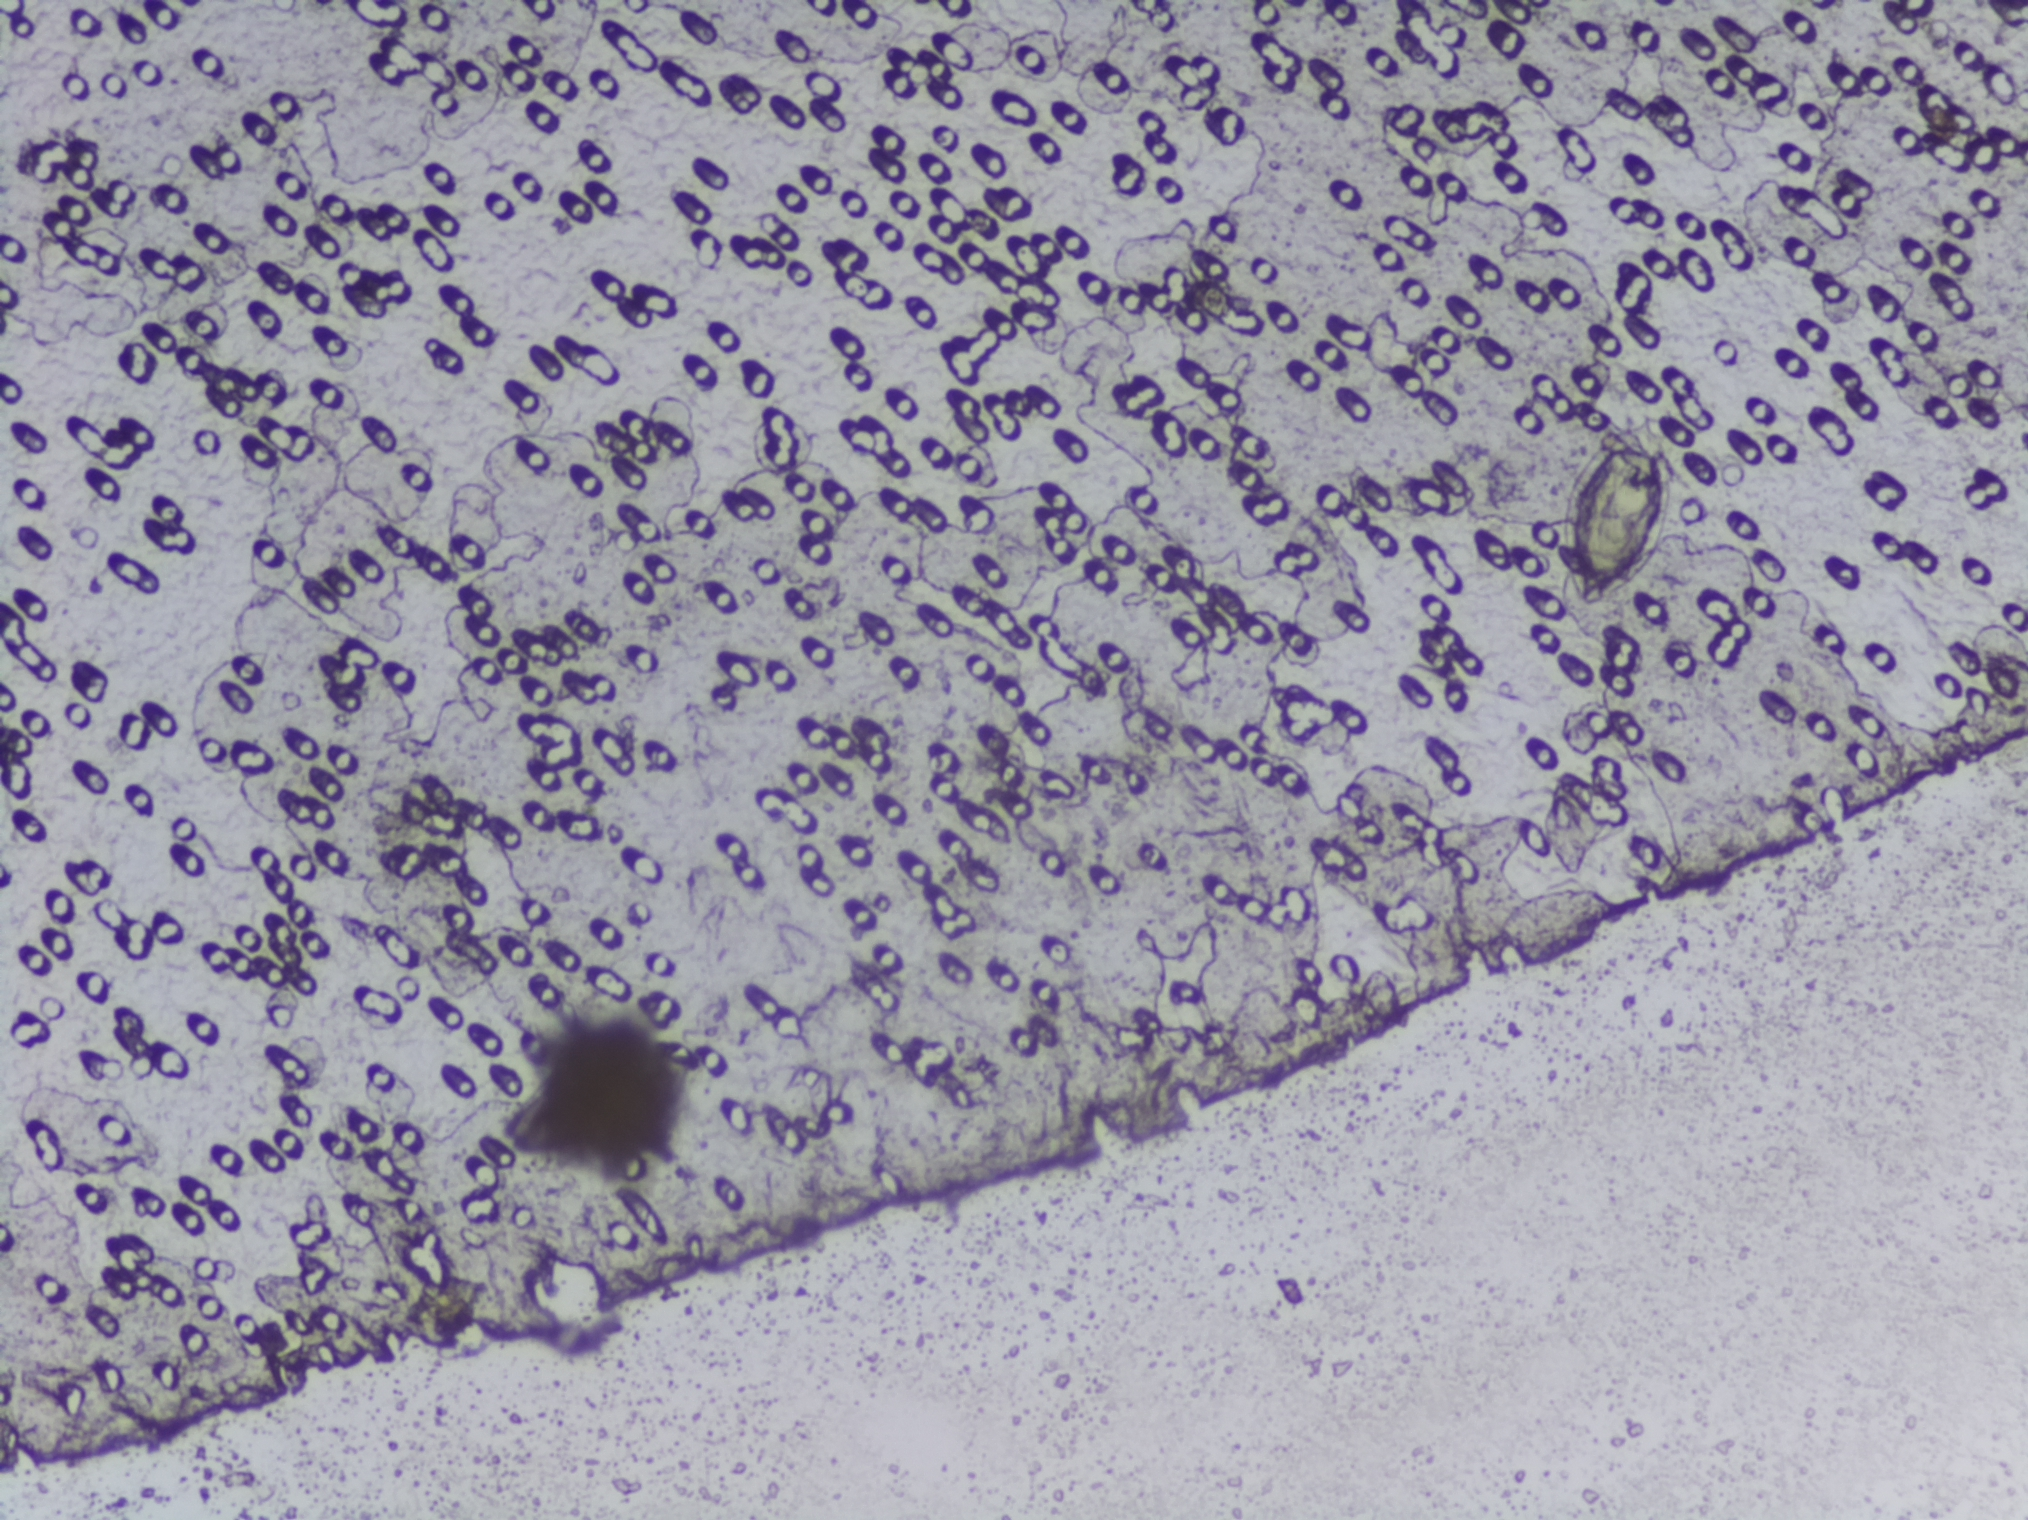
Photomicrograph of a urine filtration membrane, 4× objective.
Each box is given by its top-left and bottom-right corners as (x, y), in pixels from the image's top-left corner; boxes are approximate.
The expert annotation outlines Schistosoma eggs at top-left (1555, 412), bottom-right (1679, 614). The marked pixels themselves, not the box around them, cover about 0.6% of the image. Eggs that touch can end up inside the same outlined area.